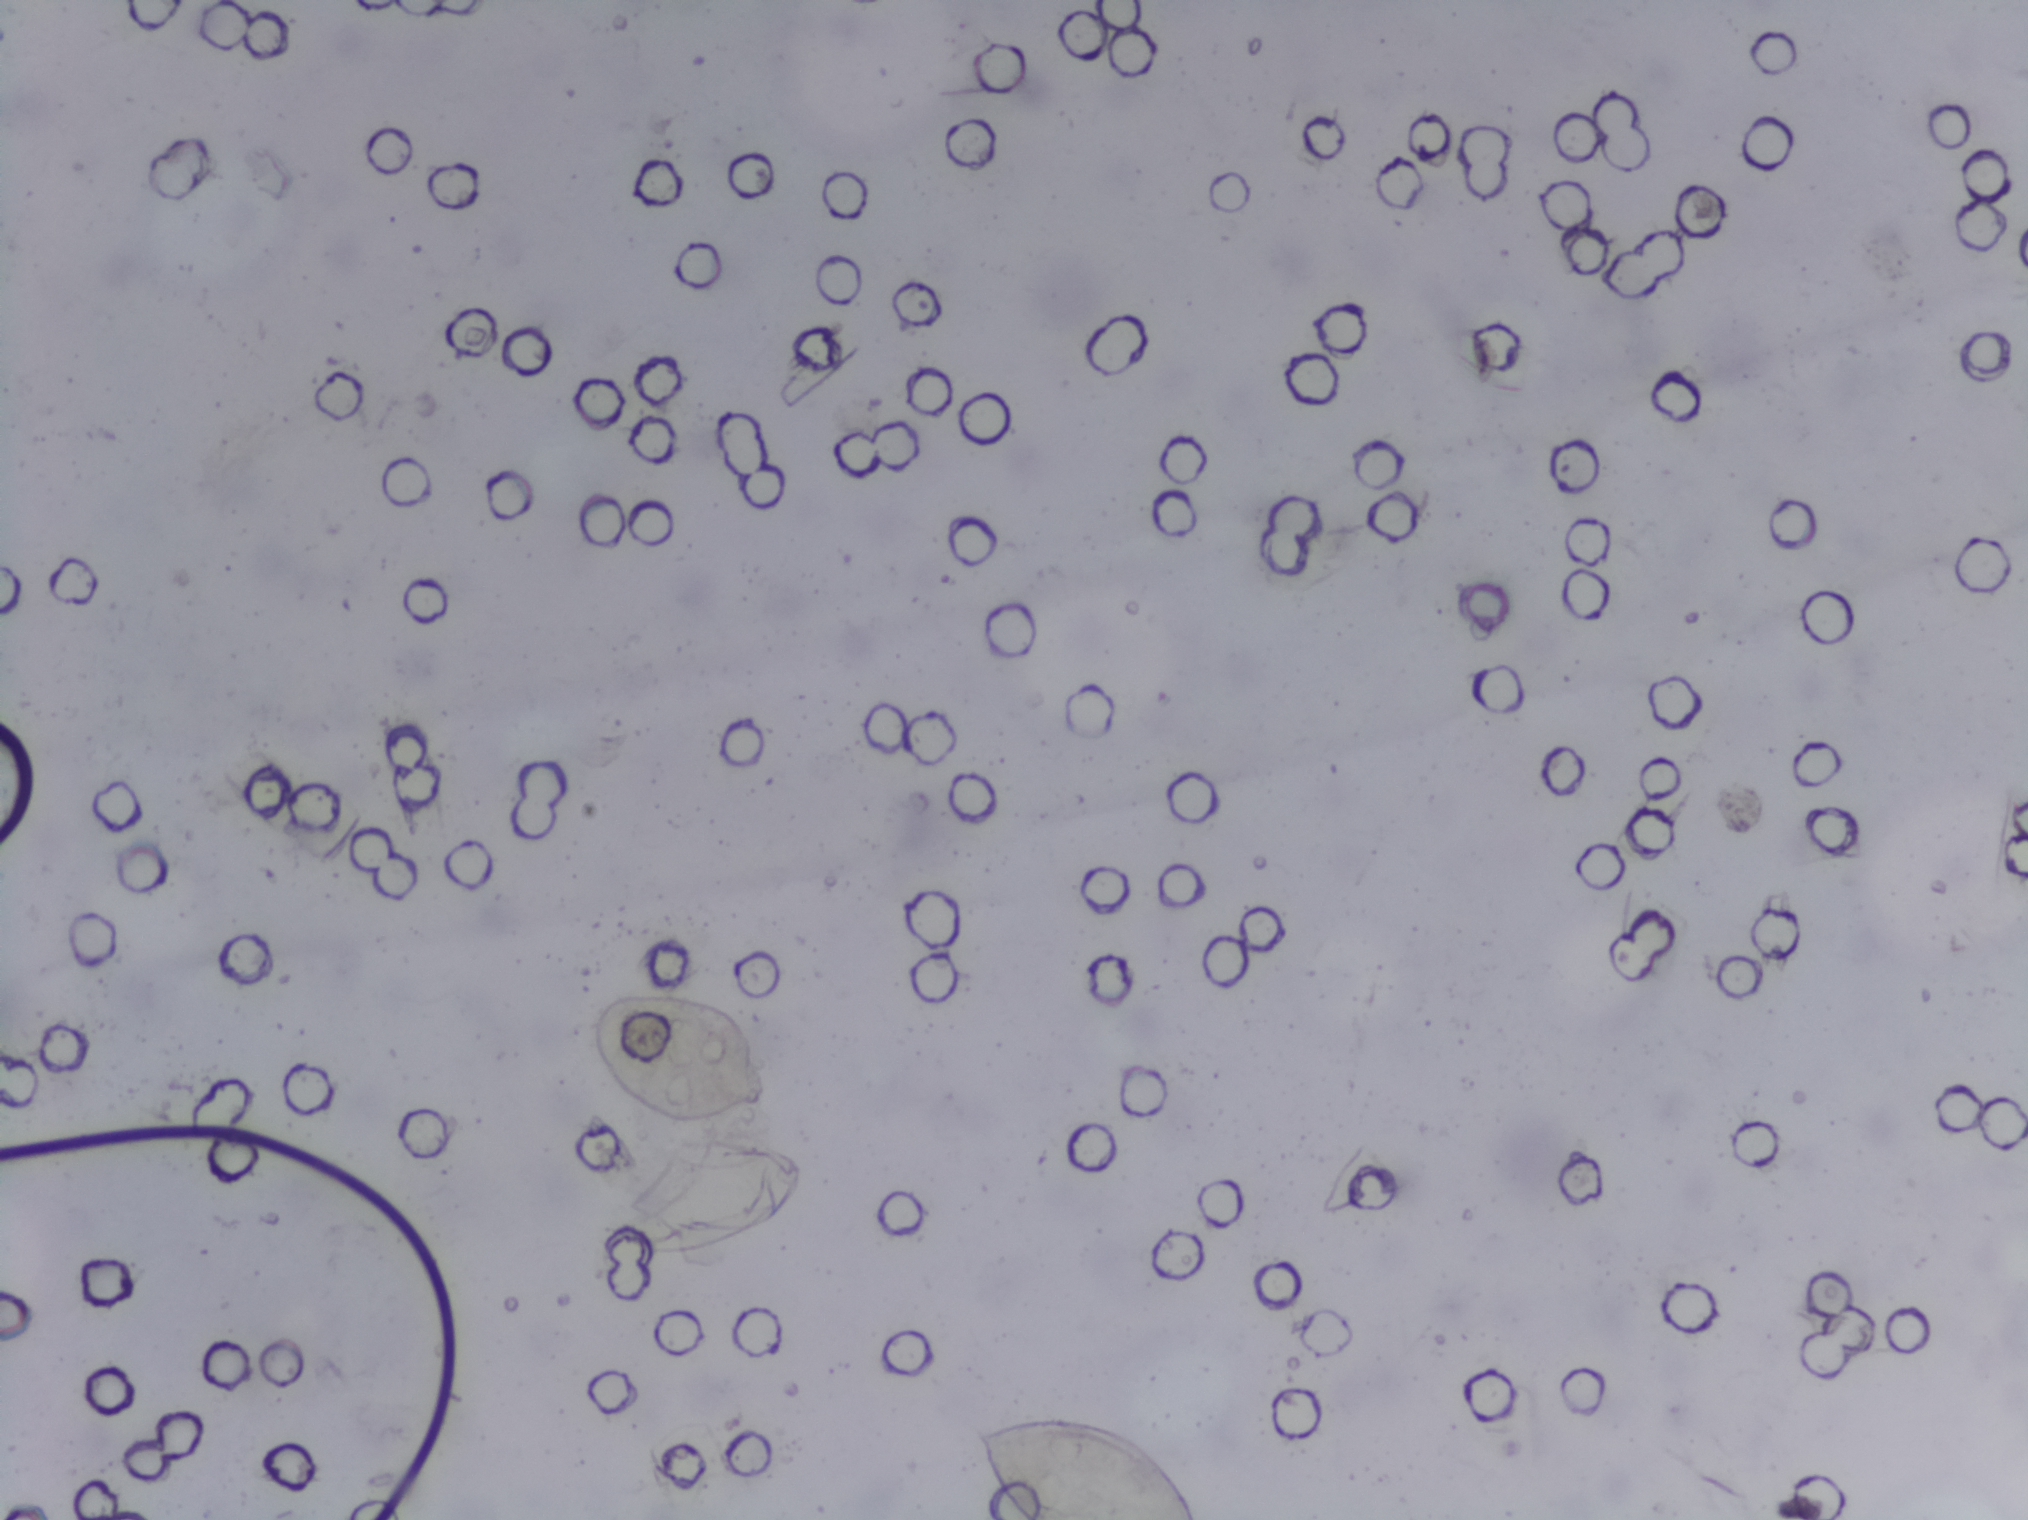
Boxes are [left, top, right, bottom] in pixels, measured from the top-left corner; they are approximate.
Schistosoma egg areas, outlined: [597, 1146, 808, 1252]; [598, 990, 774, 1125]; [971, 1410, 1200, 1519] (reaching the bottom edge of the frame). A single outlined area may contain several eggs.
Photograph from an automated digital microscope: urine filter membrane, 4× objective.